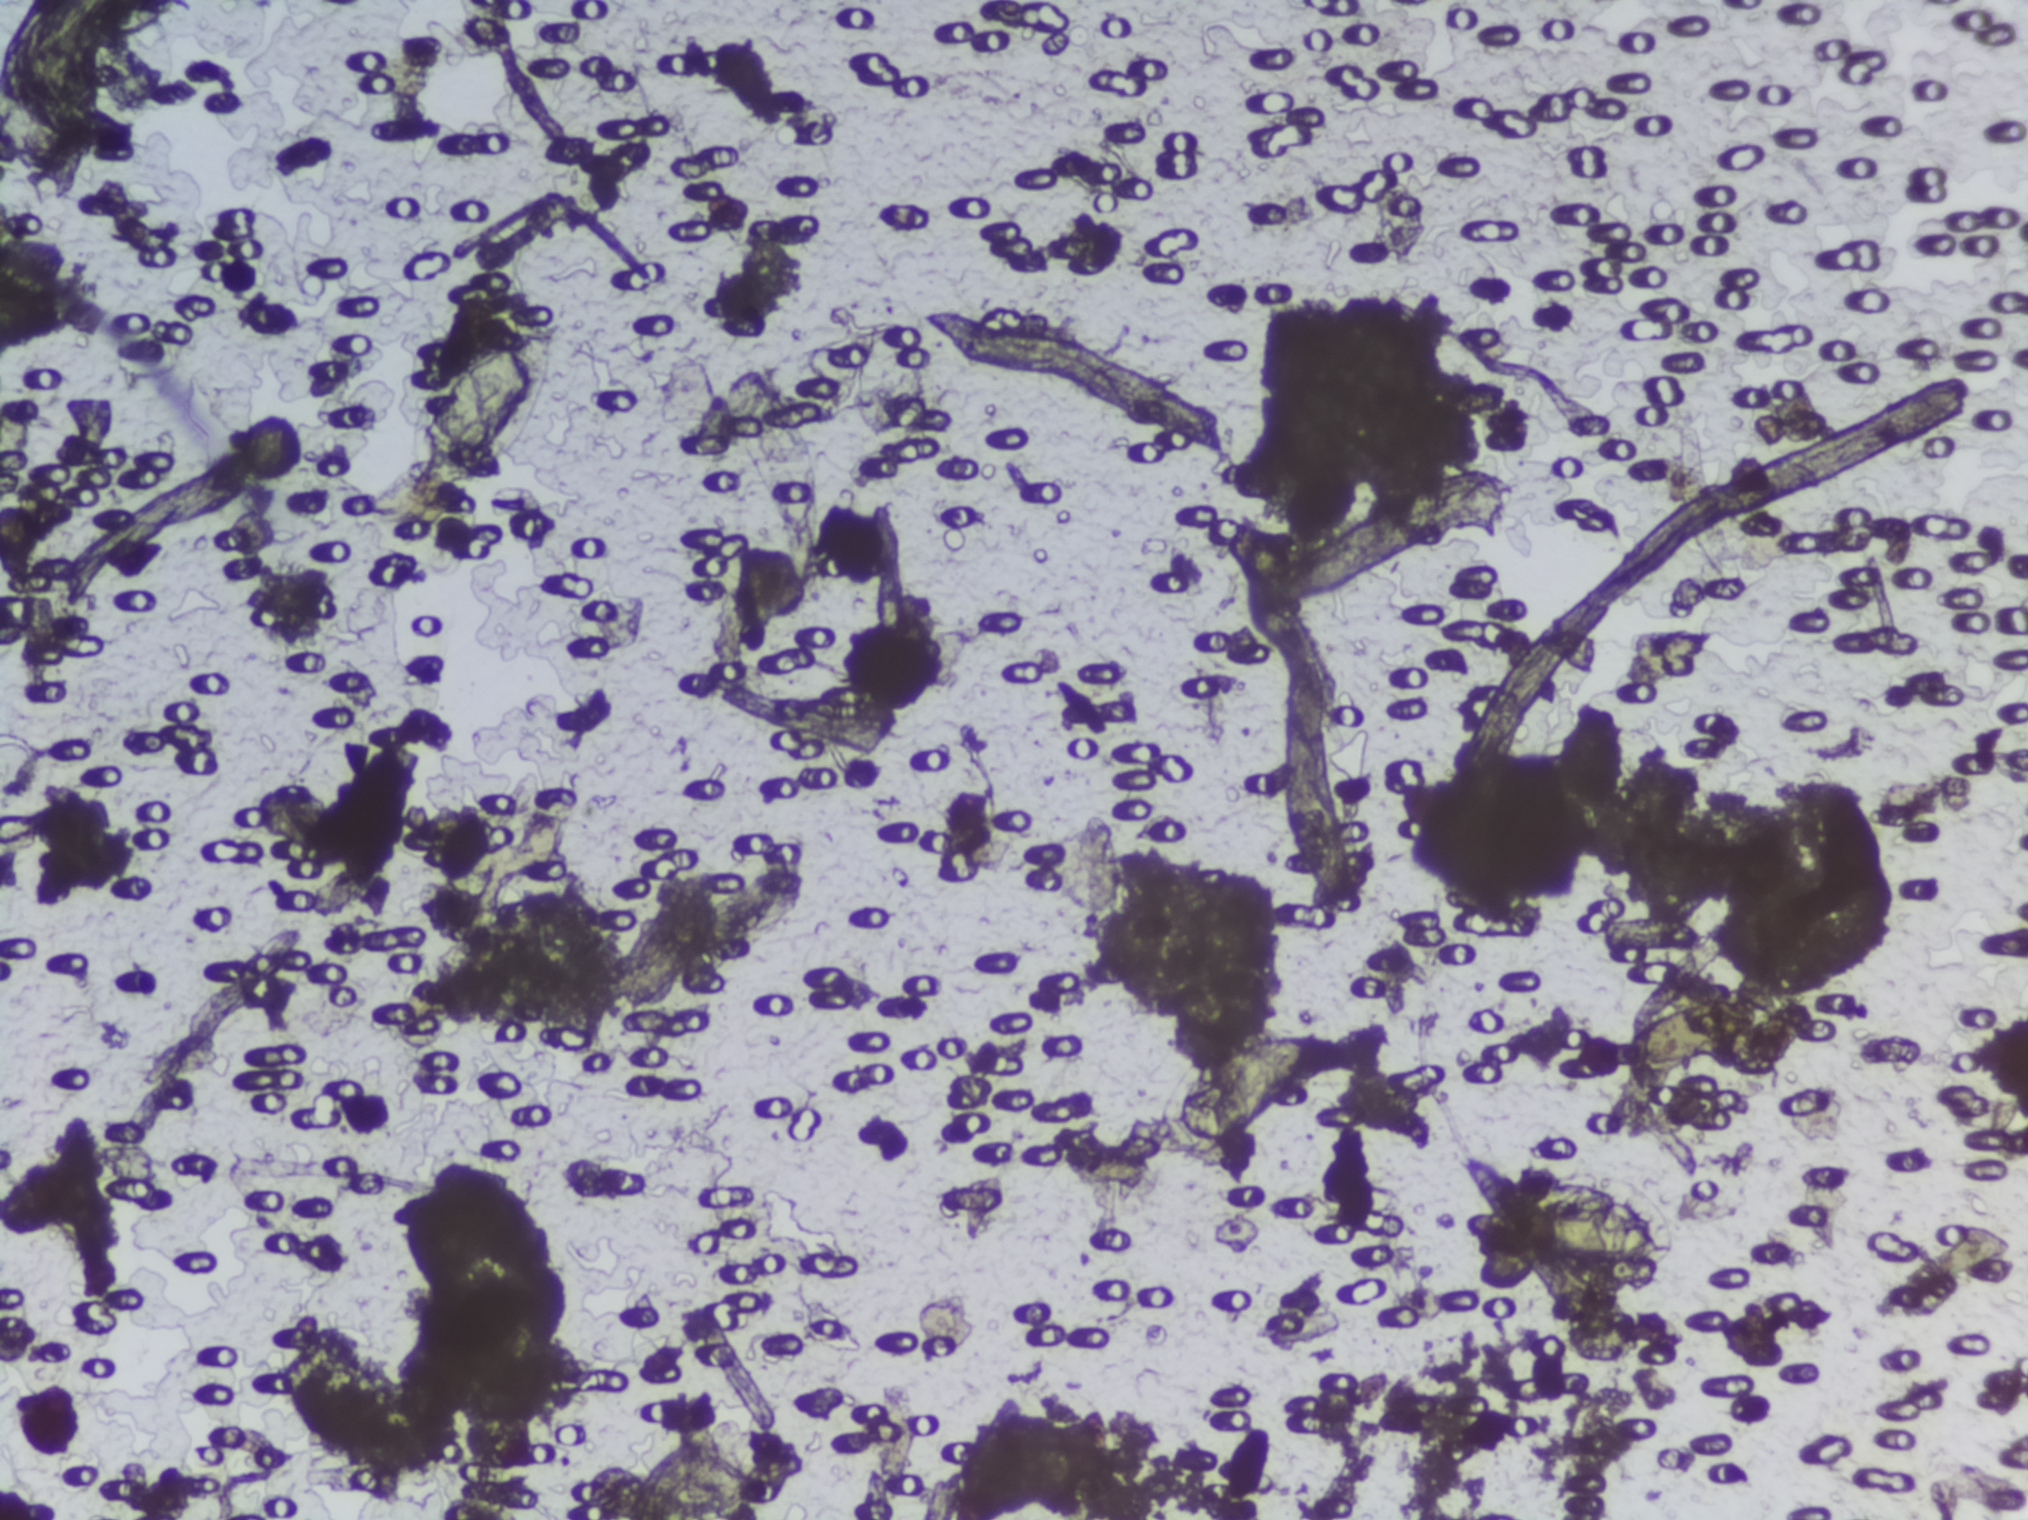
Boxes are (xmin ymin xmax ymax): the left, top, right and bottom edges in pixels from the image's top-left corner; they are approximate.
Areas outlined as Schistosoma eggs, left to right:
1. (xmin=400 ymin=316 xmax=570 ymax=500)
2. (xmin=1155 ymin=1023 xmax=1316 ymax=1150)
3. (xmin=1497 ymin=1168 xmax=1672 ymax=1277)
Eggs that touch can end up inside the same outlined area.
Microscope photograph (4× objective) of a membrane that a urine sample was filtered through. Field of view: about 1.5 mm wide and 1.1 mm high.